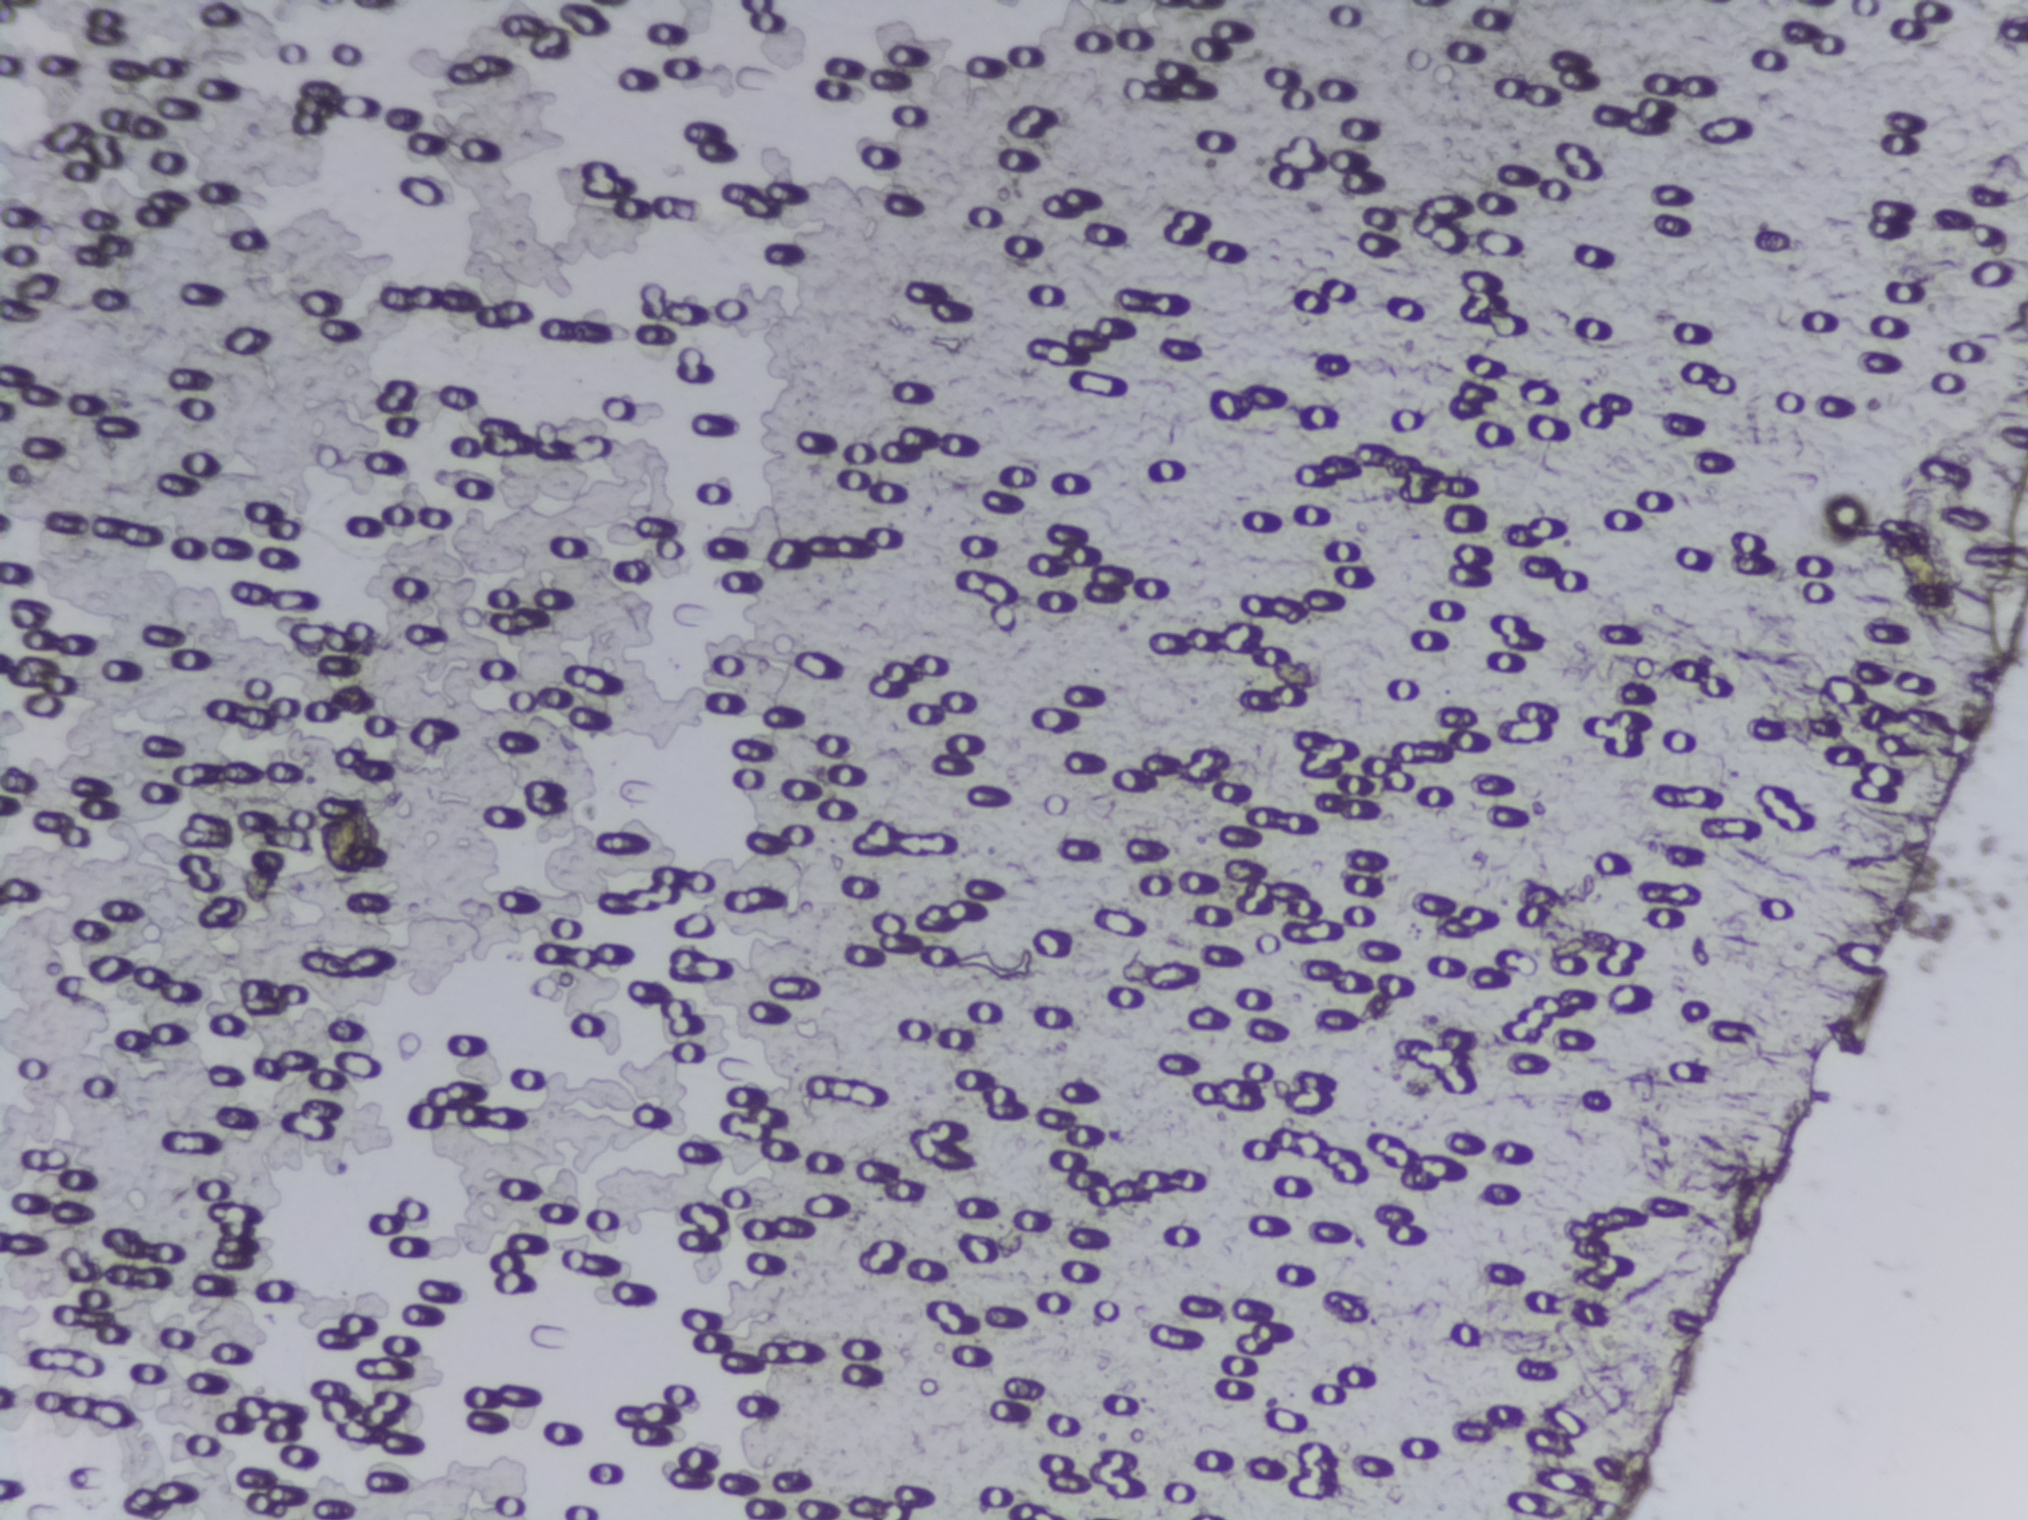
Photomicrograph of a urine filtration membrane, 4× objective.
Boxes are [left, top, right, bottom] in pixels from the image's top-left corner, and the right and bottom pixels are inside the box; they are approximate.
The expert annotation marks no Schistosoma egg in this field of view.